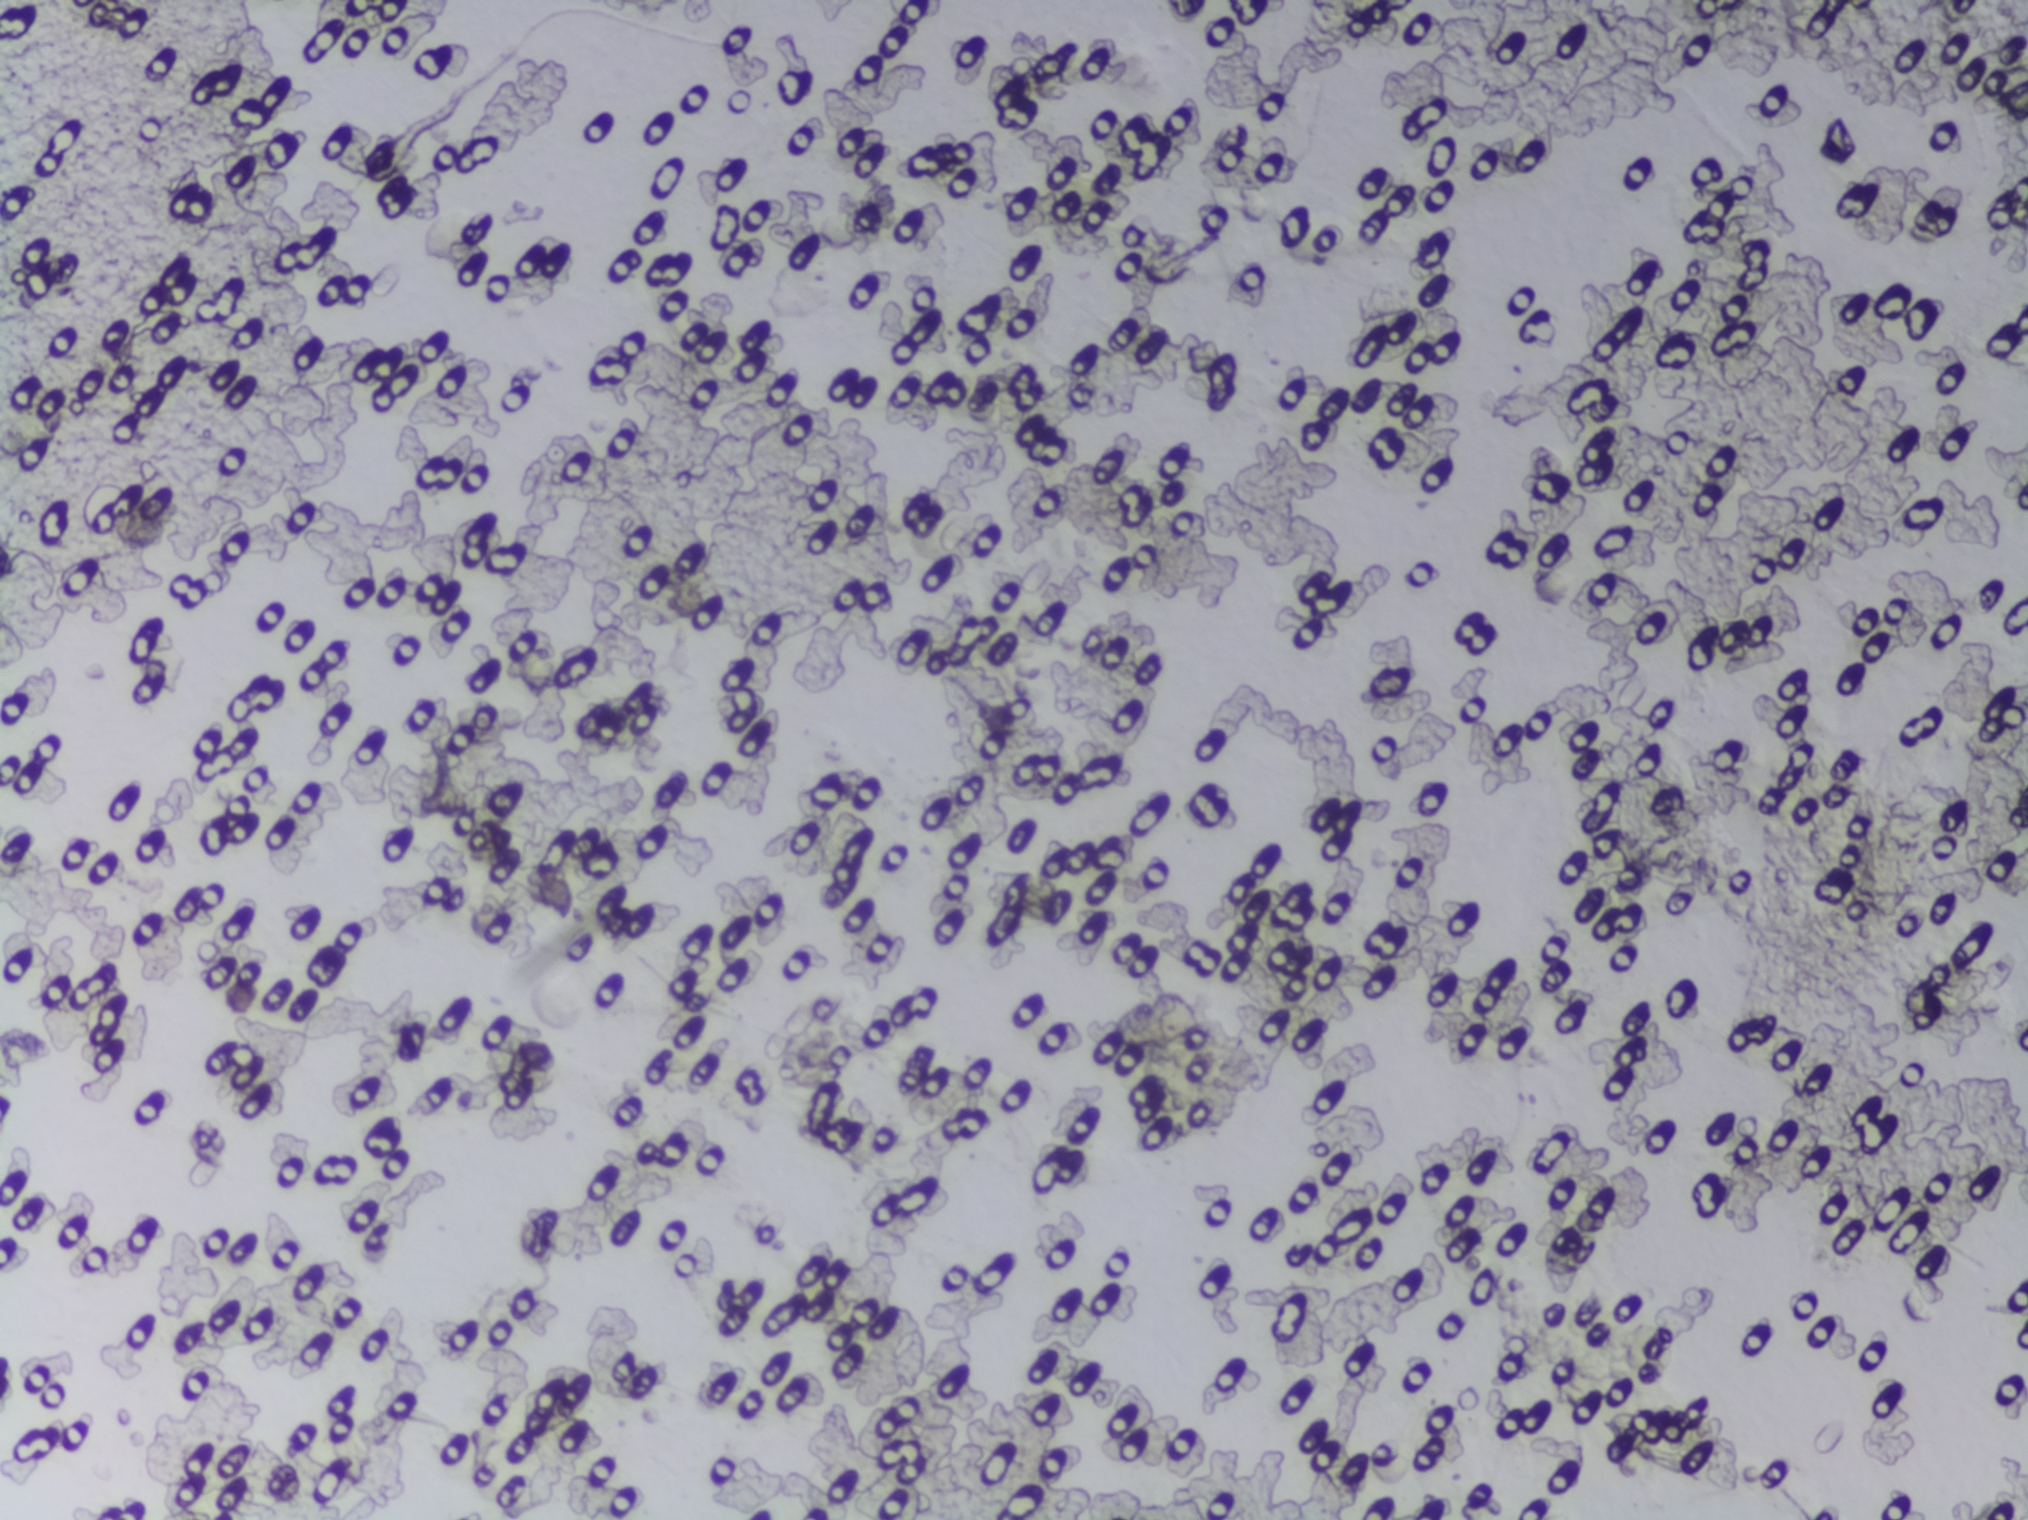
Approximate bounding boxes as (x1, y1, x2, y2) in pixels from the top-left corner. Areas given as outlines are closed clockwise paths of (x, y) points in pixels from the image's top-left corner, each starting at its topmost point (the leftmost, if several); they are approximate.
The expert annotation outlines no Schistosoma egg in this image.
Urine filtration membrane under a 4× objective, photographed by an automated digital microscope.